Photograph from an automated digital microscope: urine filter membrane, 4× objective. The field of view is about 1.5 mm × 1.1 mm.
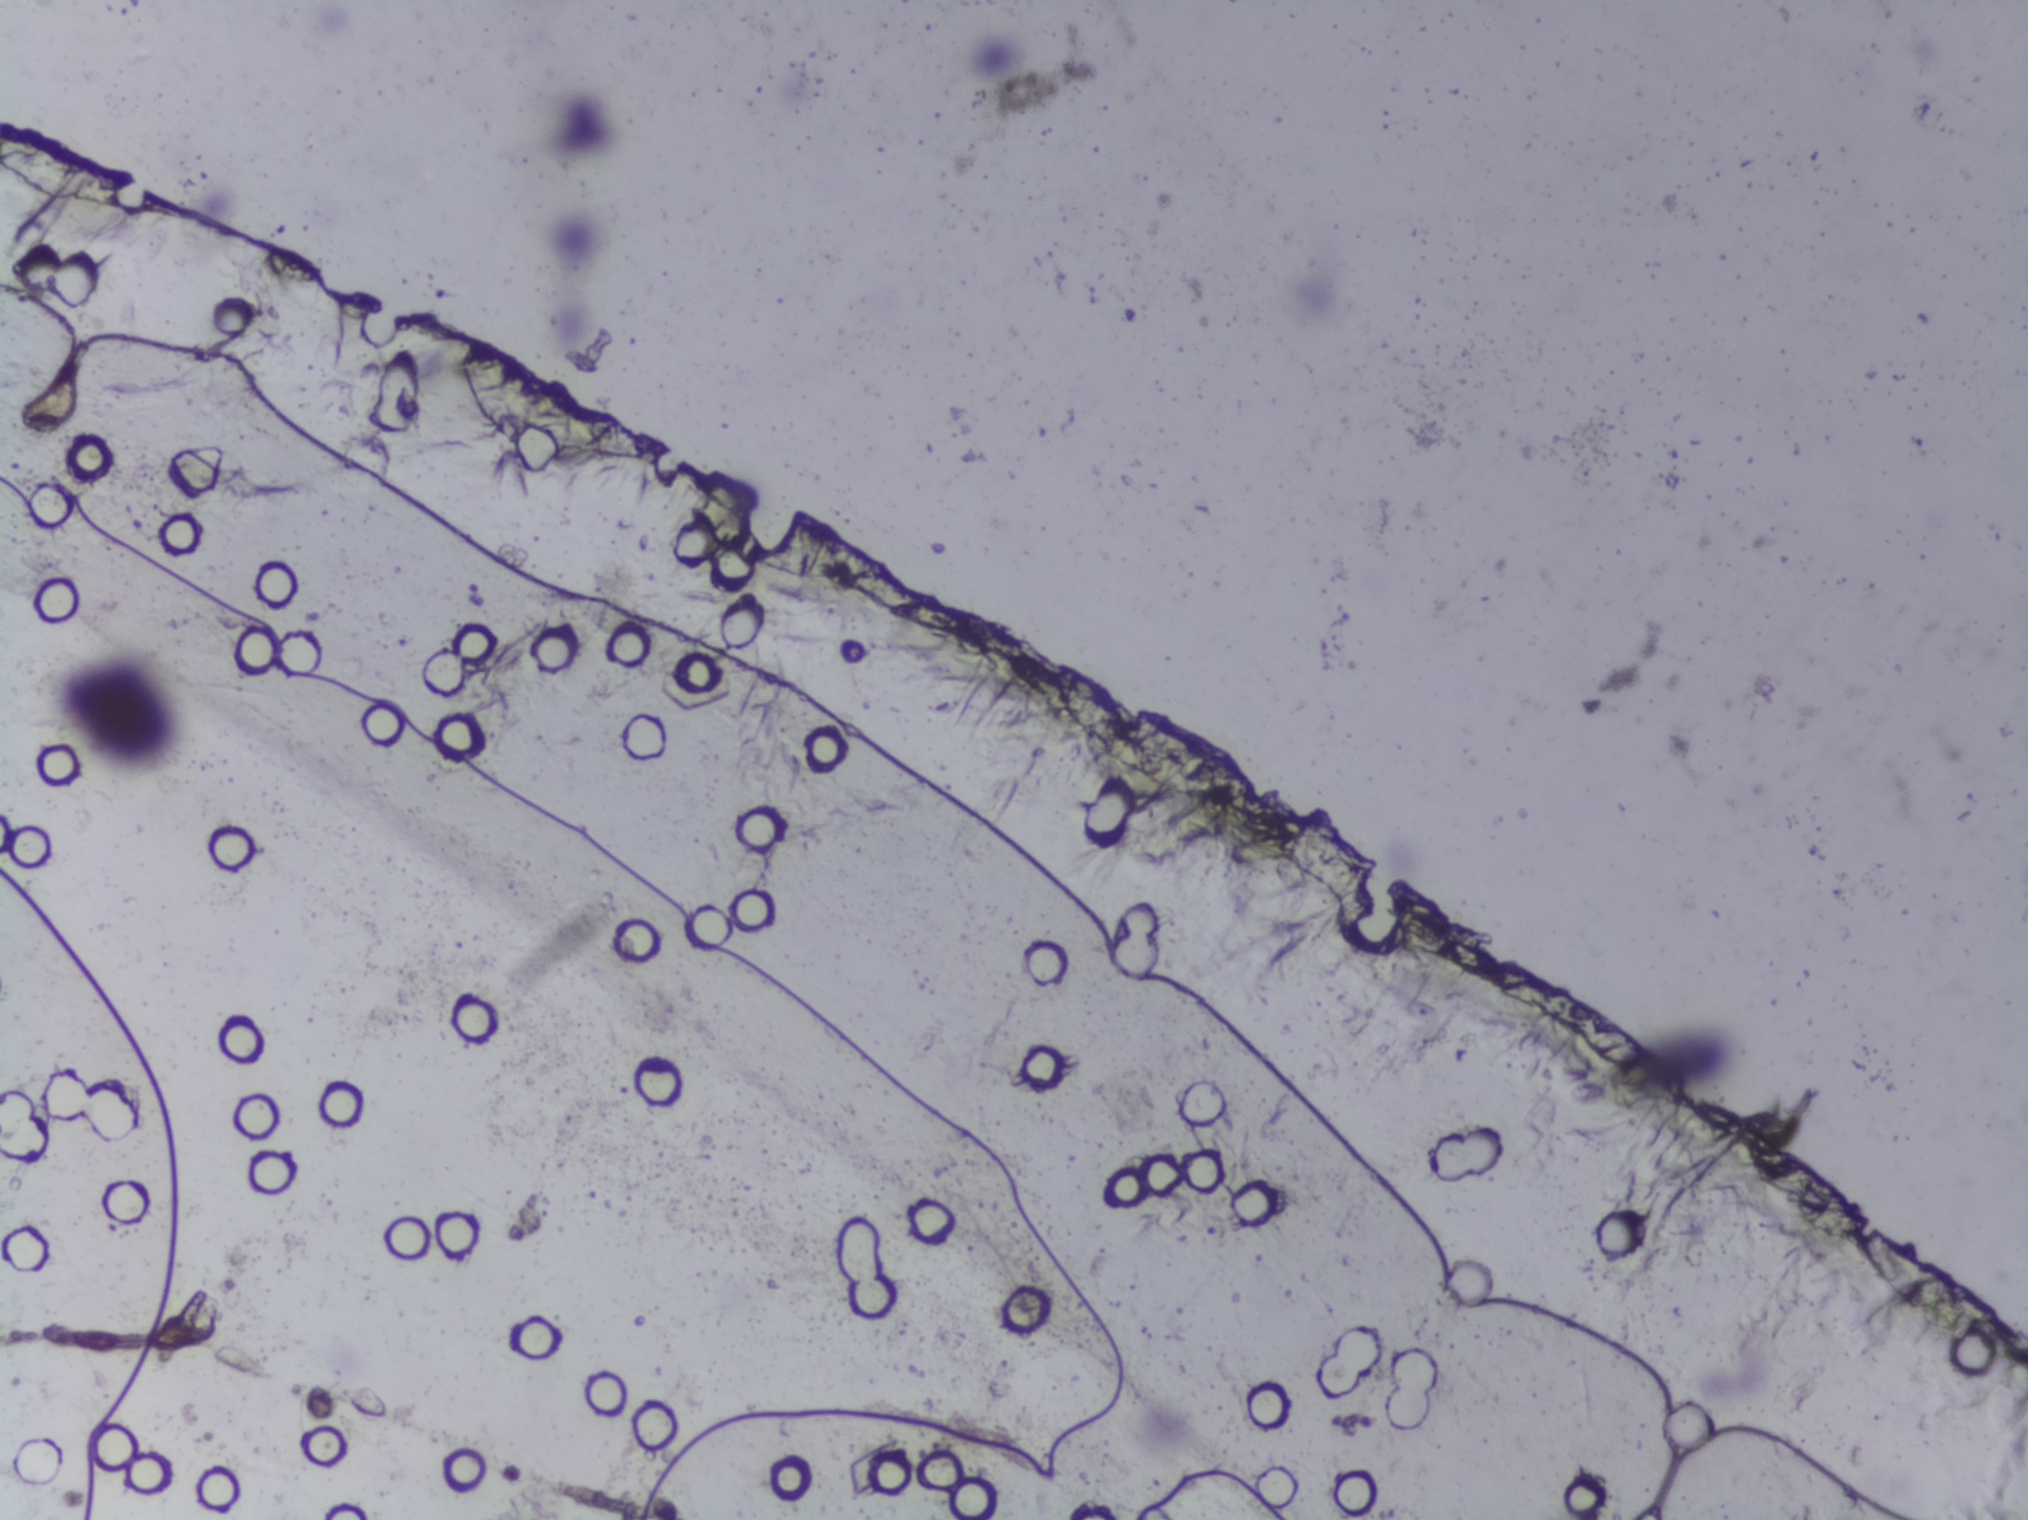
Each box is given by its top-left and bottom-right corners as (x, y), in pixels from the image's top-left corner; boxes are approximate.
Schistosoma eggs: none outlined.